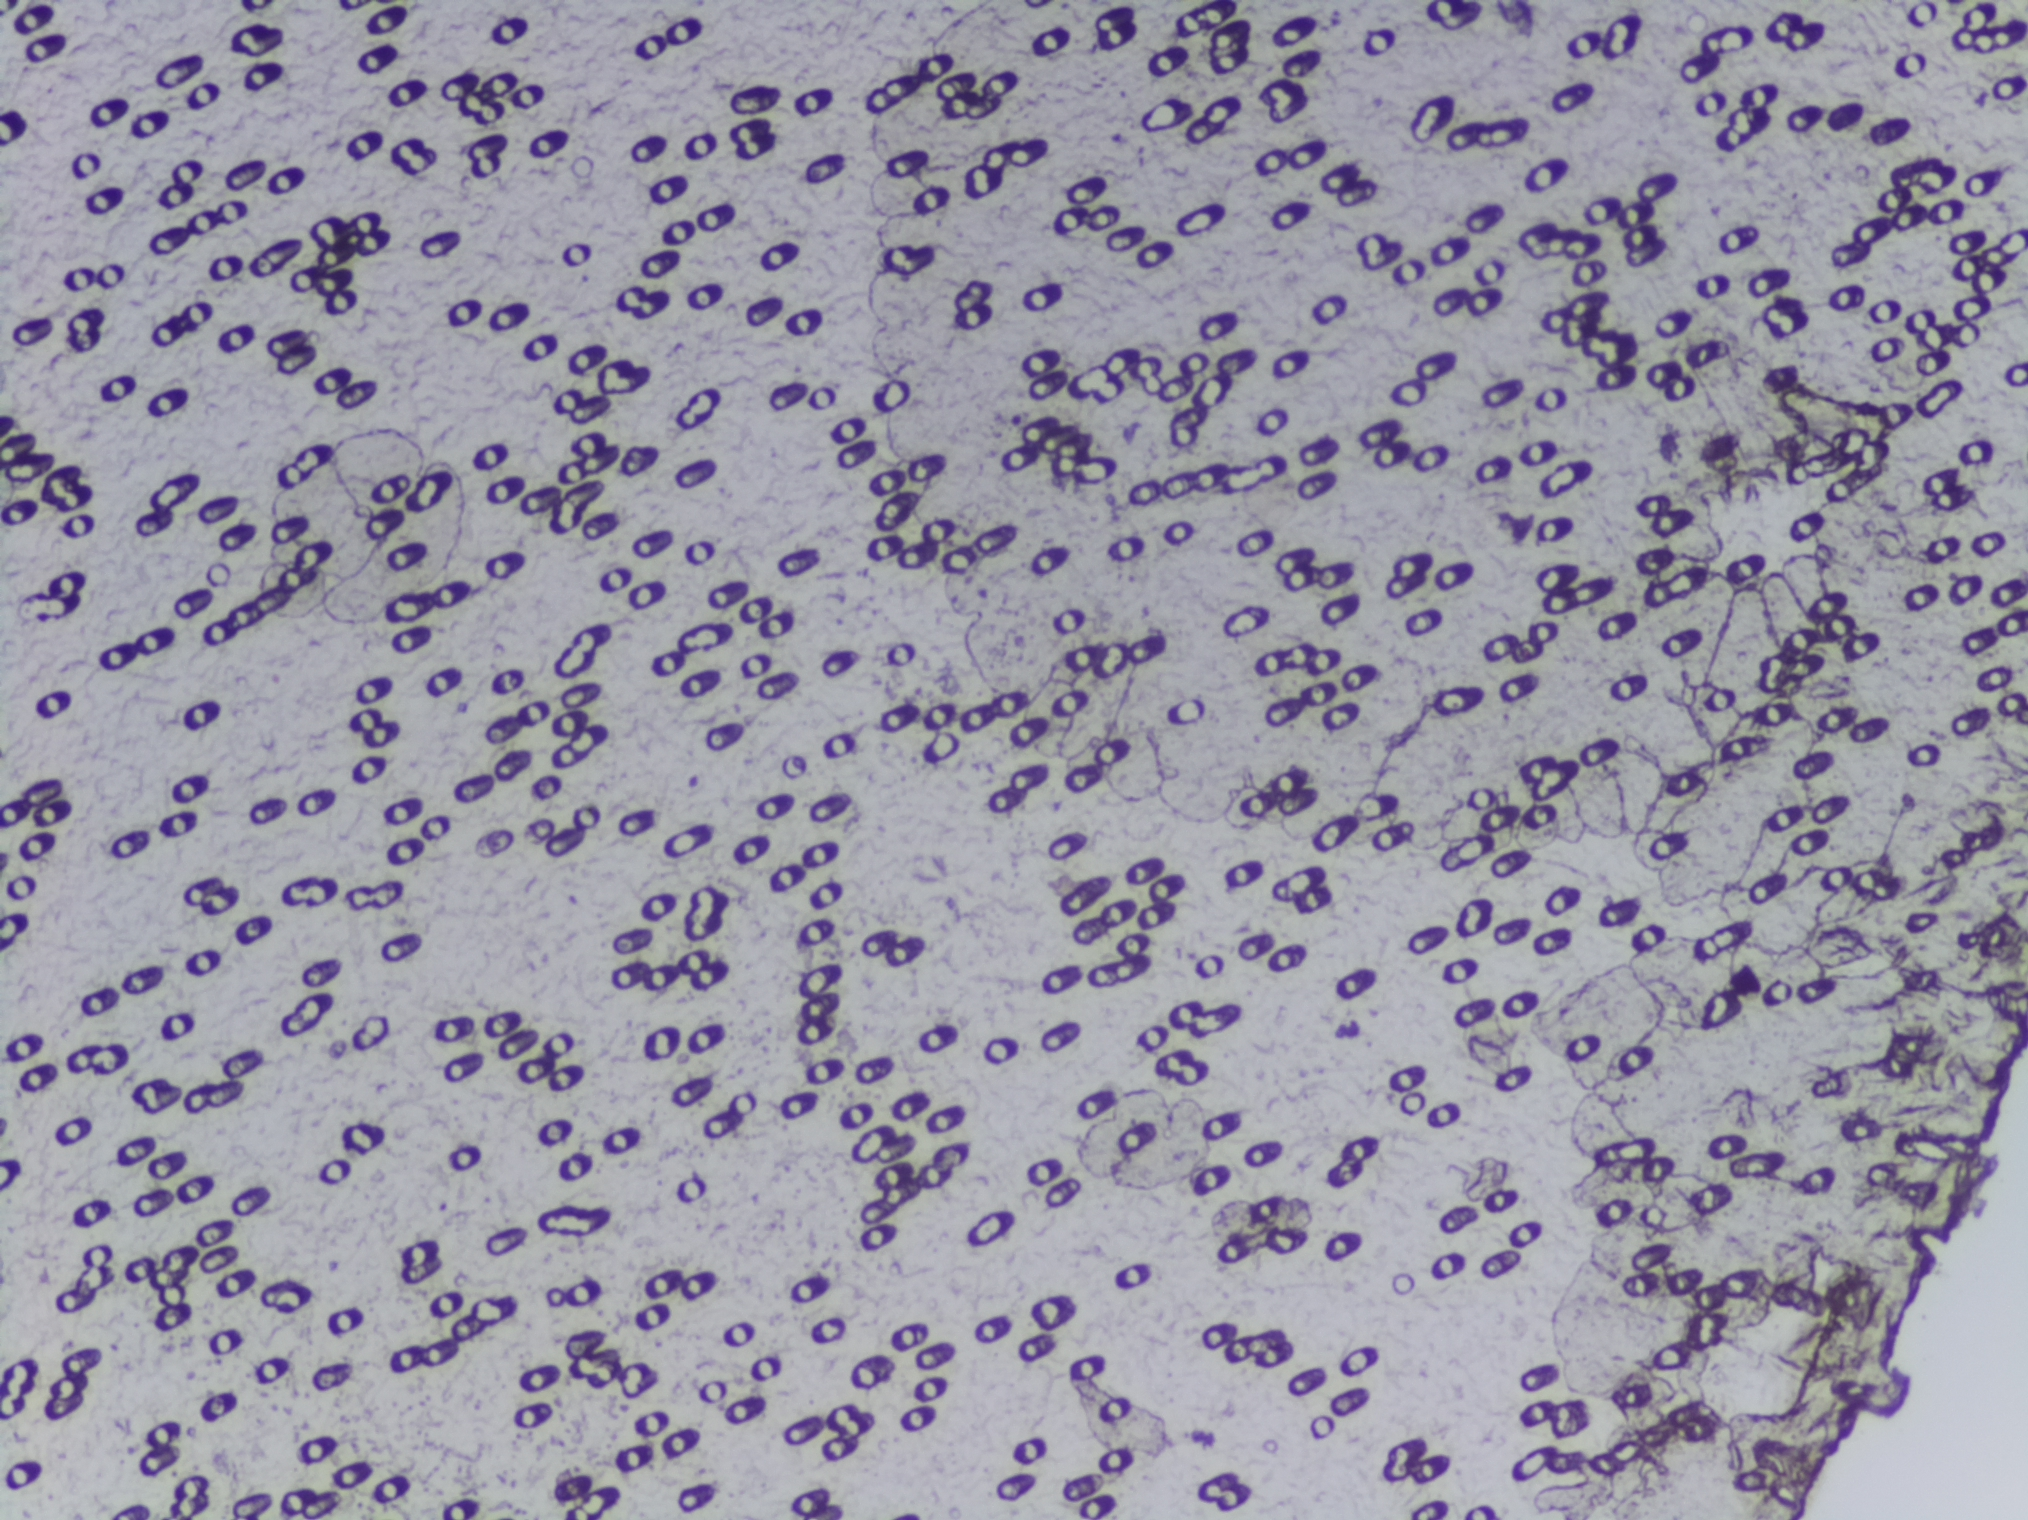
Photograph from an automated digital microscope: urine filter membrane, 4× objective. The image covers about 1.5 × 1.1 mm of the membrane.
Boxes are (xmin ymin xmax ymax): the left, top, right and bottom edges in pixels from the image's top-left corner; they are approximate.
Schistosoma eggs: none outlined.